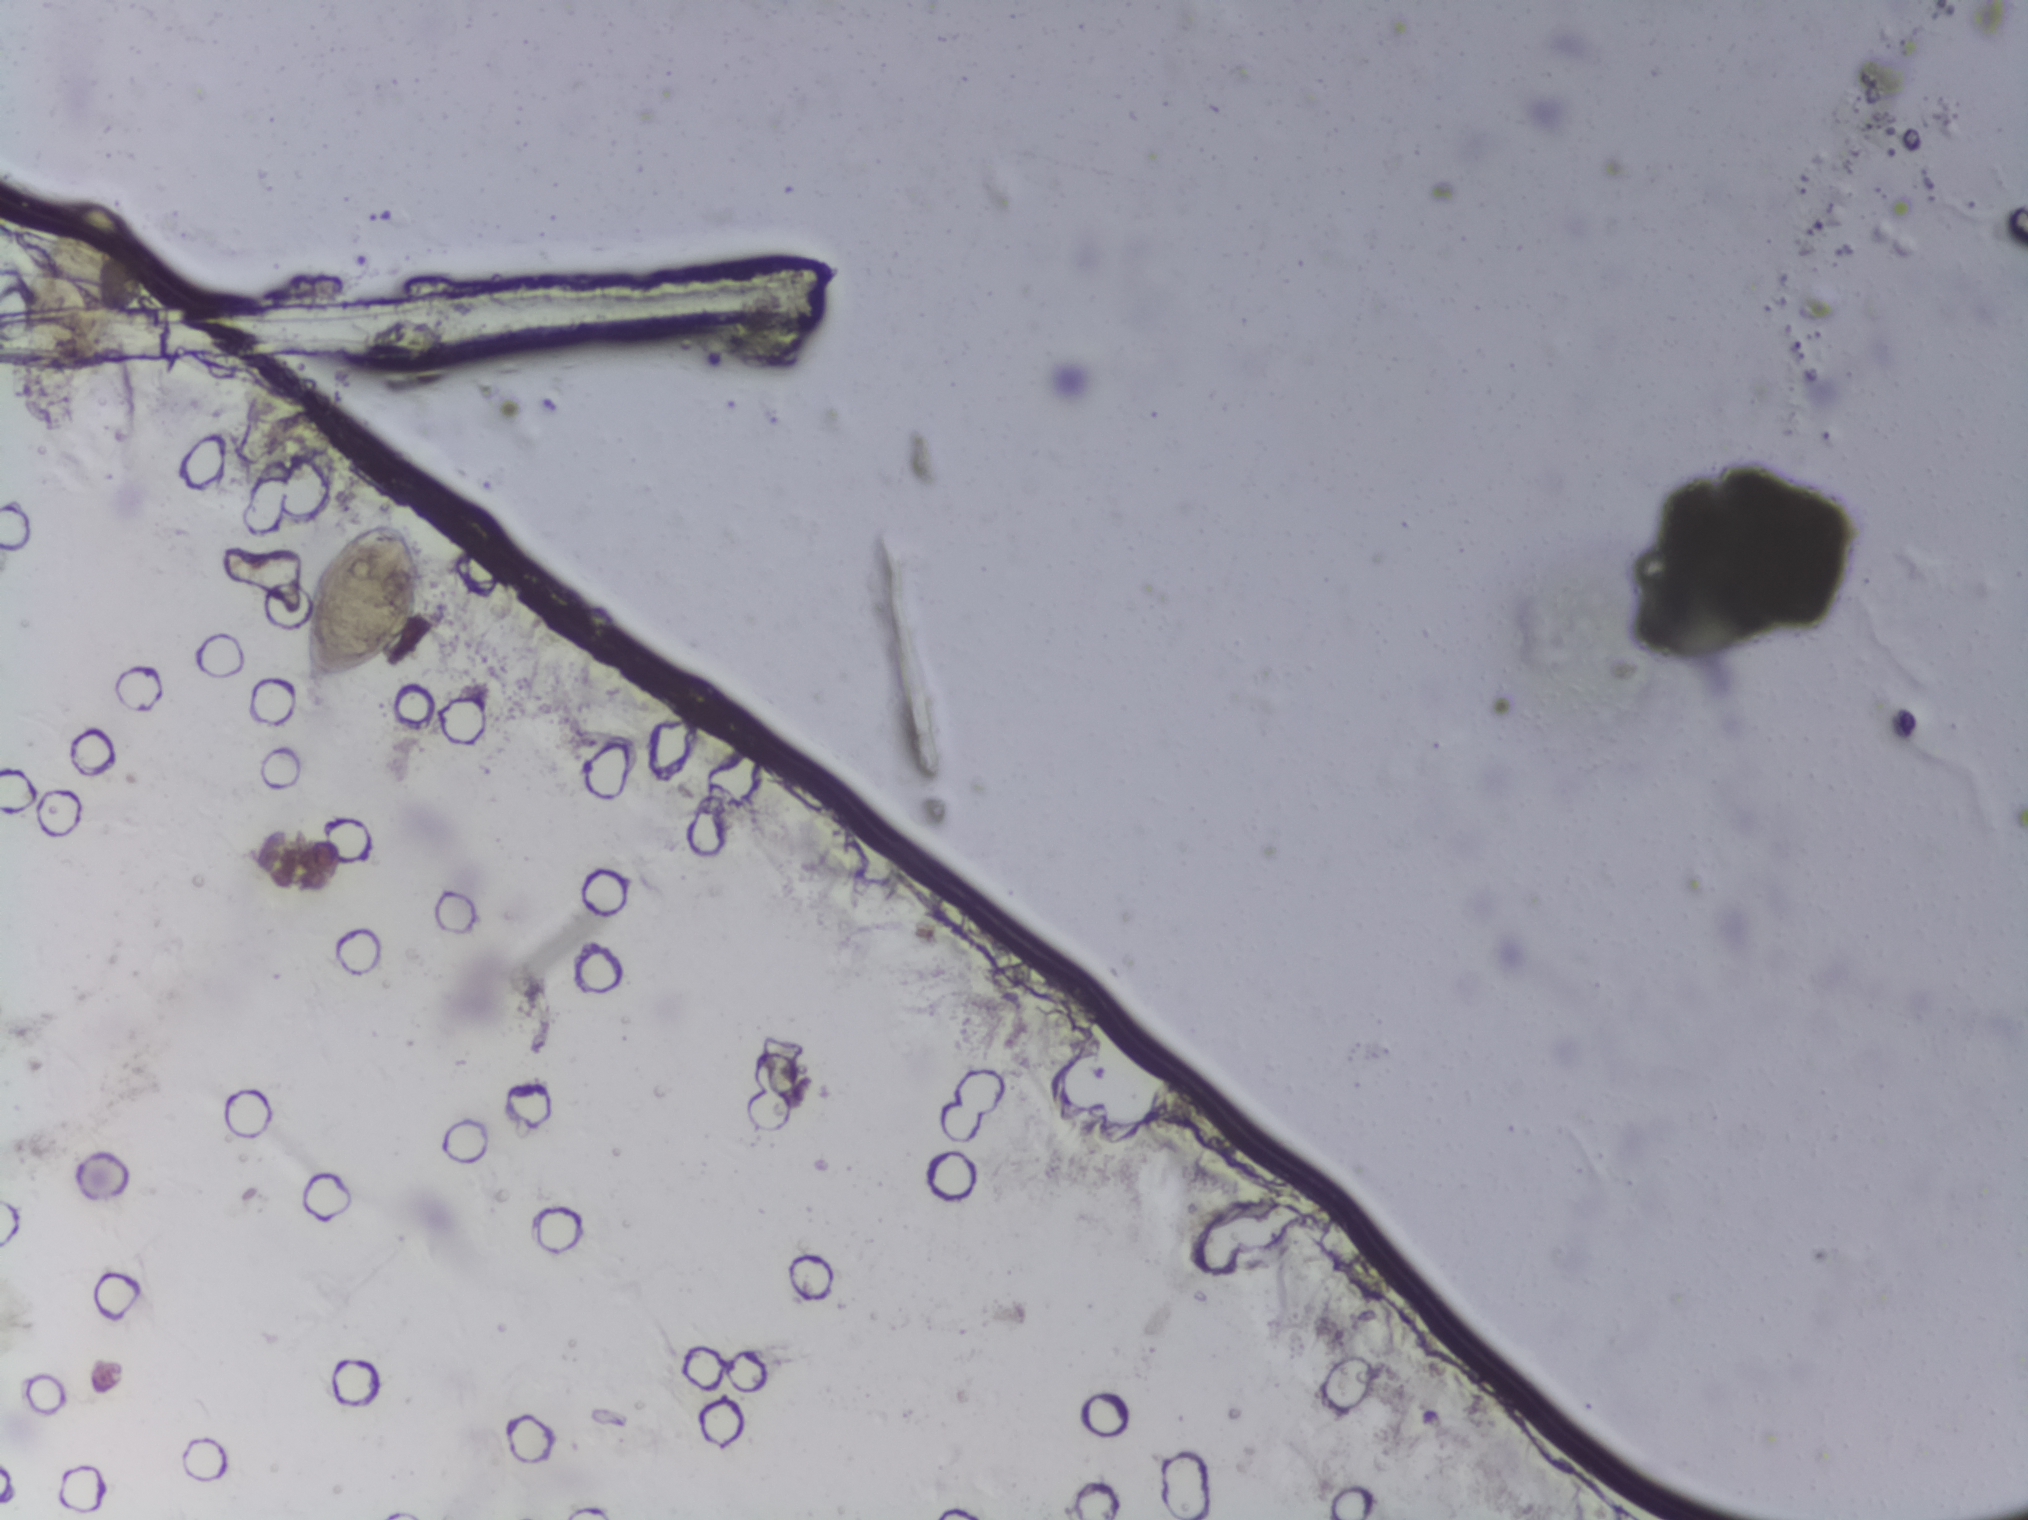
Photomicrograph of a urine filtration membrane, 4× objective. The image covers about 1.5 × 1.1 mm of the membrane.
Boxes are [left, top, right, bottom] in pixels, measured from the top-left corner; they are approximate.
Findings: one area outlined as Schistosoma eggs. Location: [301, 520, 418, 687]. Eggs that touch can end up inside the same outlined area.